Microscope photograph (4× objective) of a membrane that a urine sample was filtered through.
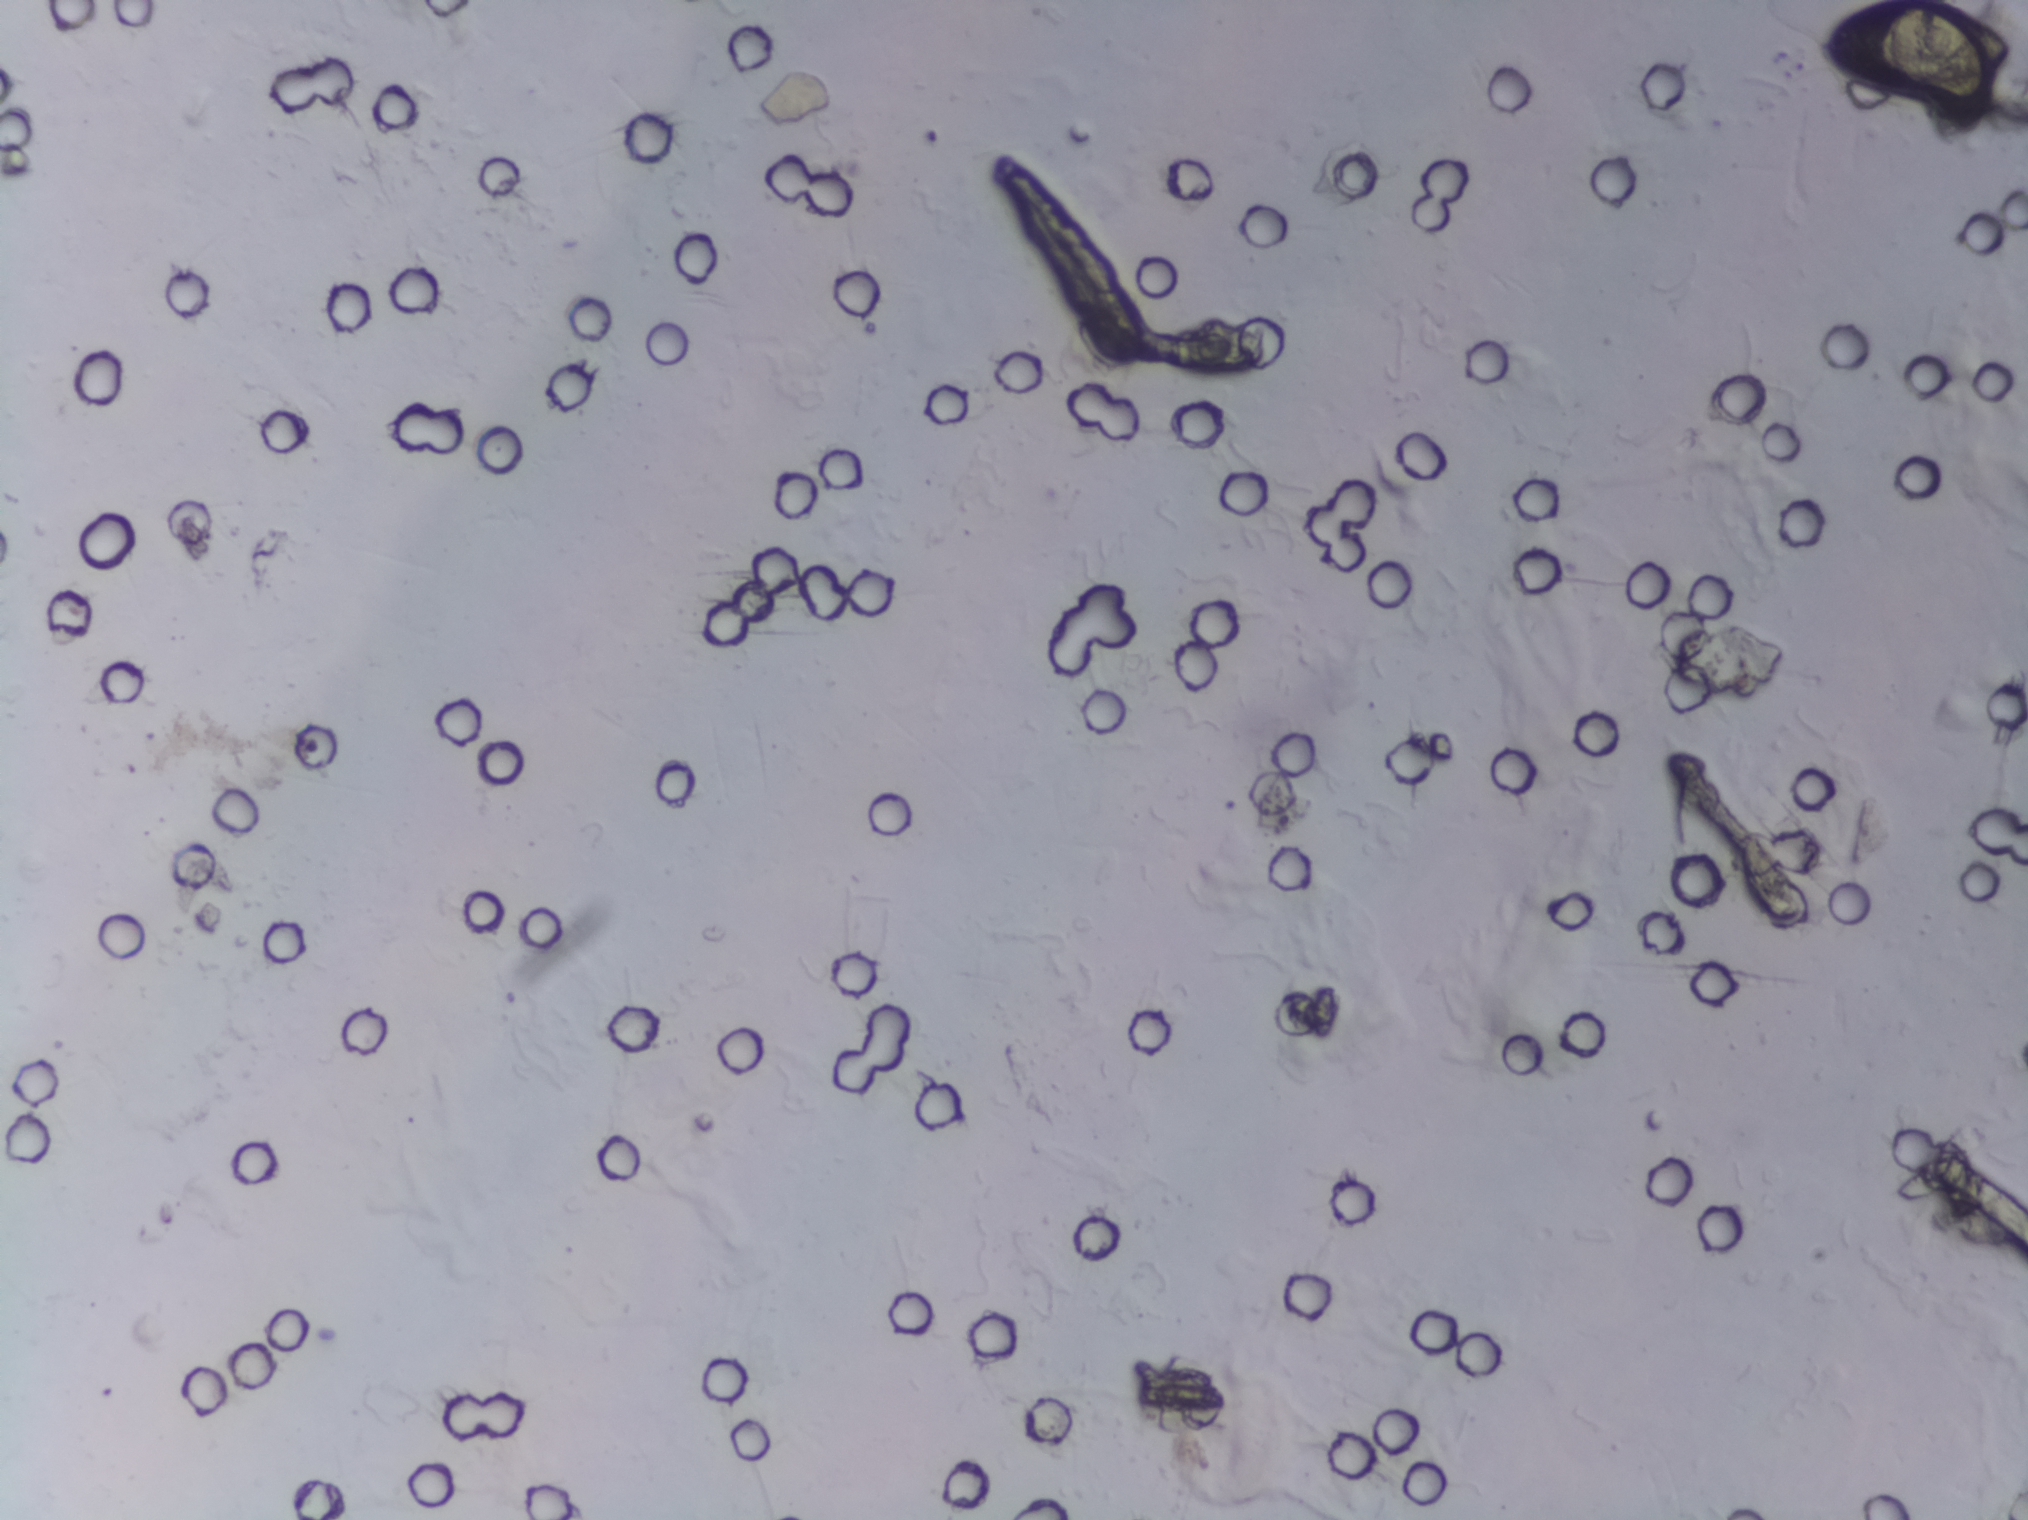
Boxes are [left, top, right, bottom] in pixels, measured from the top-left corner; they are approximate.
The expert annotation outlines Schistosoma eggs at [1806, 0, 2021, 138] (reaching the top edge of the frame). Eggs that touch can end up inside the same outlined area.